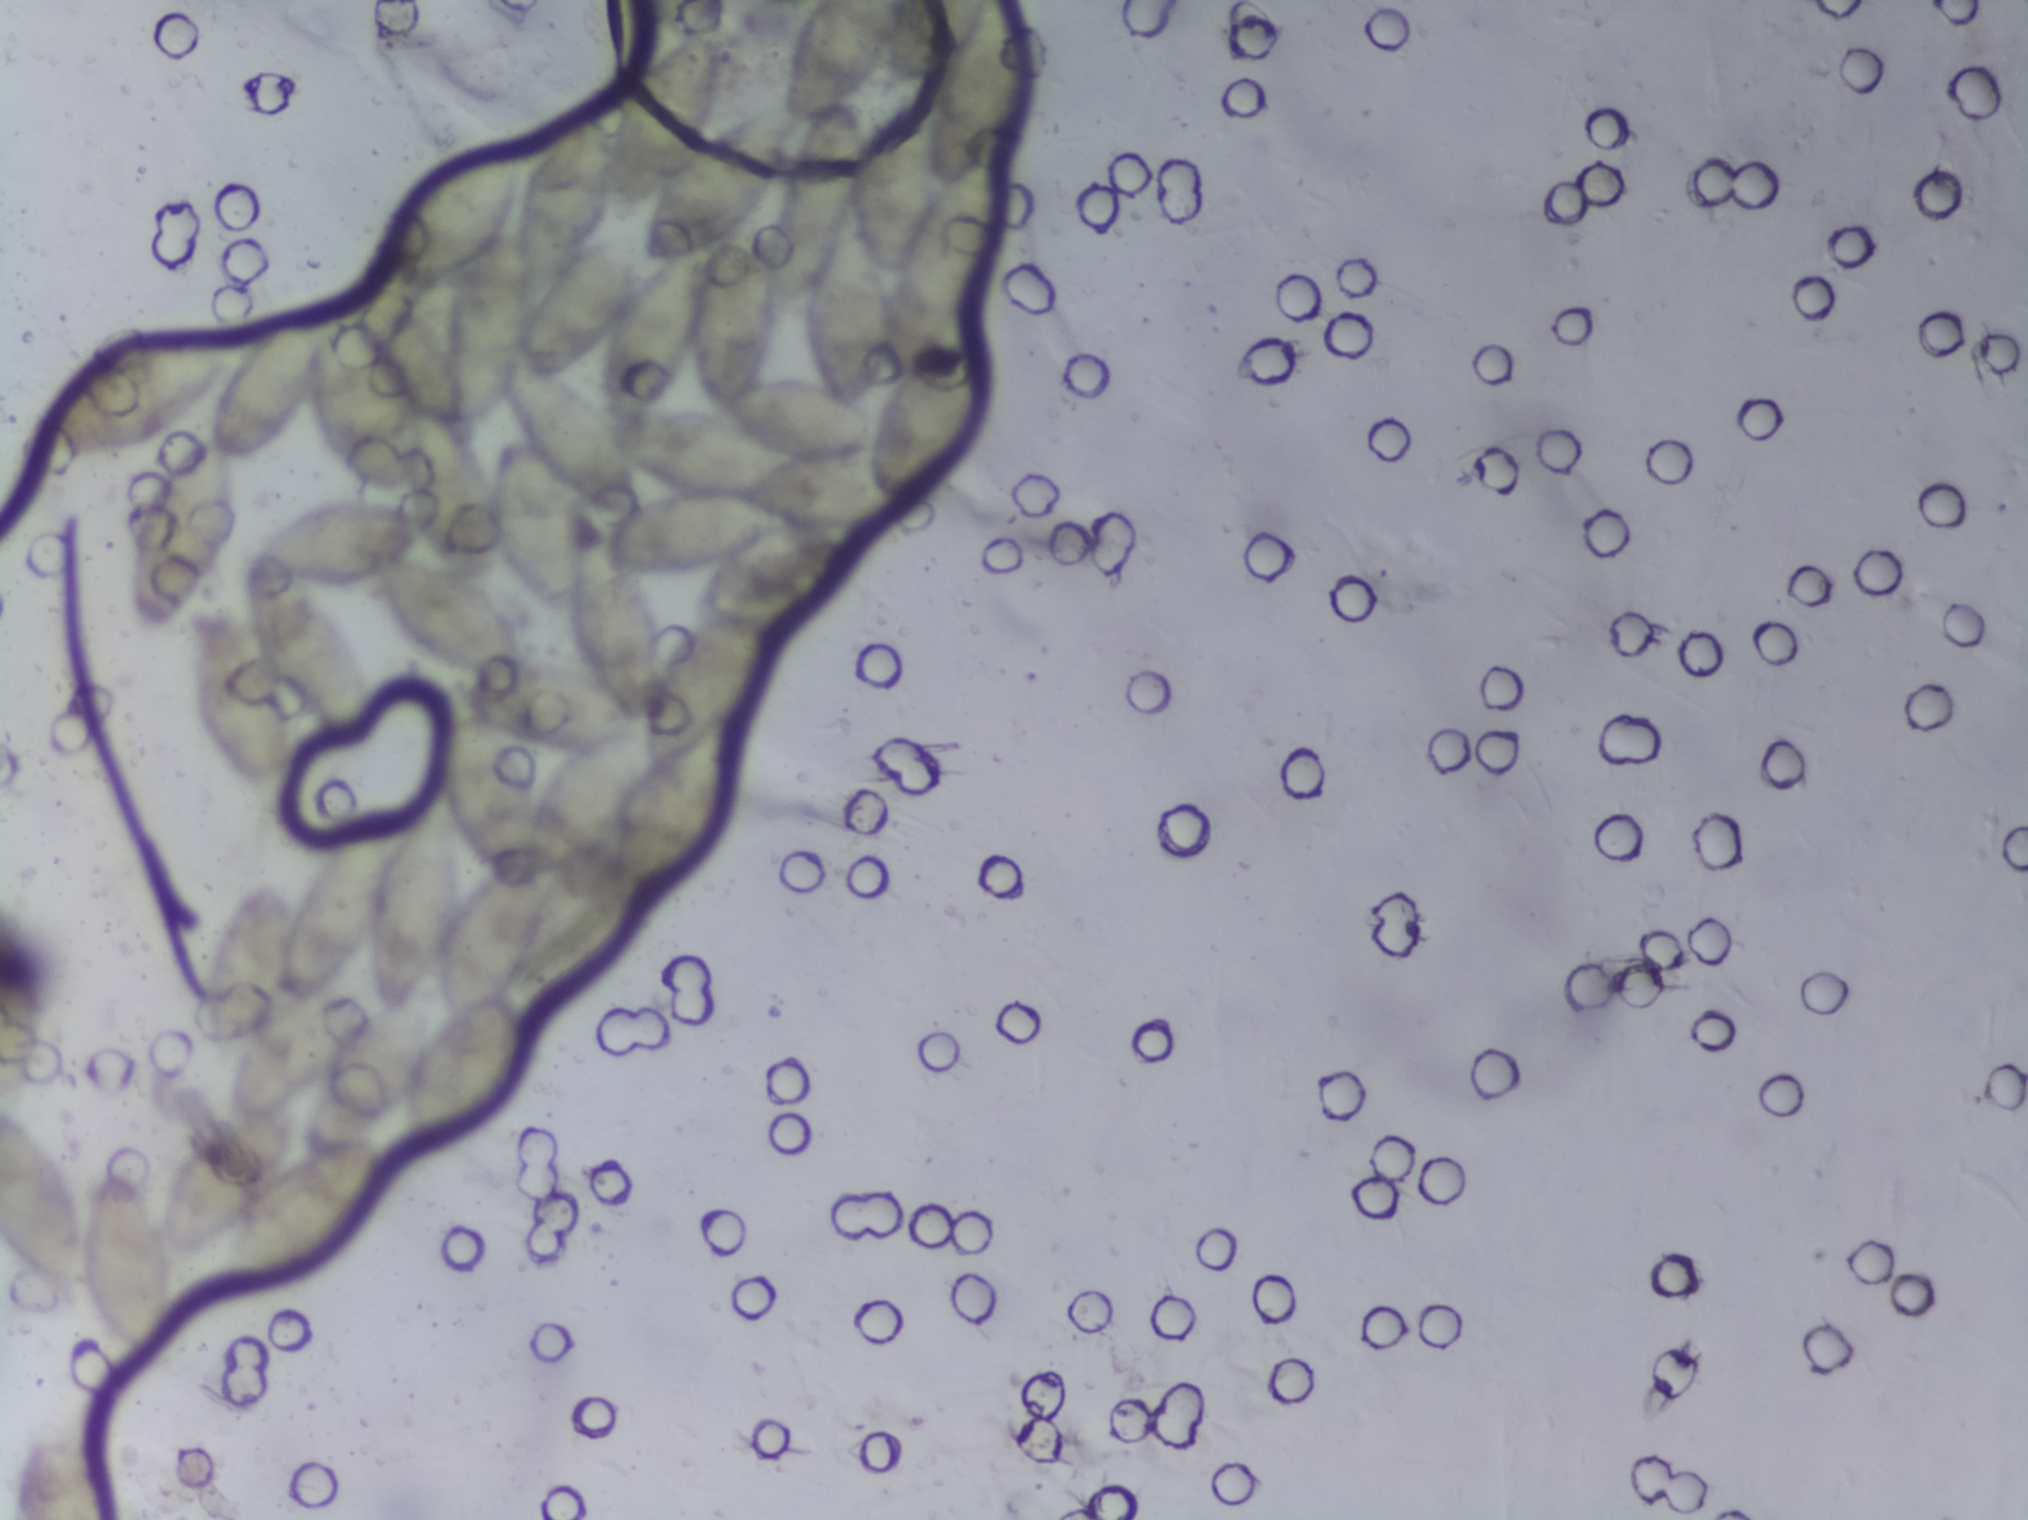
Urine filtration membrane under a 4× objective, photographed by an automated digital microscope.
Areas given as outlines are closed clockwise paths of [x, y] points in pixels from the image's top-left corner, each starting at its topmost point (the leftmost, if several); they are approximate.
Schistosoma eggs are outlined in one area of this image: outline [818, 0], [1022, 0], [1030, 15], [1027, 81], [997, 150], [1007, 161], [1007, 221], [964, 339], [978, 345], [986, 364], [986, 398], [966, 448], [942, 482], [872, 523], [866, 556], [840, 594], [778, 632], [780, 654], [764, 698], [739, 728], [744, 765], [734, 829], [690, 879], [639, 901], [633, 922], [603, 963], [521, 999], [527, 1050], [493, 1108], [473, 1124], [415, 1148], [406, 1138], [406, 1107], [386, 1119], [372, 1133], [383, 1155], [385, 1184], [371, 1220], [309, 1274], [252, 1289], [222, 1286], [232, 1226], [211, 1244], [170, 1252], [173, 1348], [159, 1362], [136, 1362], [88, 1304], [81, 1312], [60, 1312], [0, 1262], [0, 1101], [23, 1108], [51, 1139], [82, 1211], [94, 1168], [115, 1161], [145, 1186], [163, 1224], [180, 1156], [202, 1122], [230, 1105], [226, 1070], [233, 1047], [208, 1042], [204, 1008], [204, 952], [222, 913], [261, 875], [302, 881], [303, 867], [335, 825], [381, 810], [400, 838], [434, 796], [410, 672], [436, 666], [448, 678], [455, 673], [385, 619], [372, 574], [316, 580], [370, 657], [382, 724], [373, 743], [346, 748], [289, 700], [296, 775], [276, 793], [258, 796], [229, 775], [207, 732], [191, 674], [191, 618], [154, 638], [138, 631], [131, 616], [134, 500], [157, 471], [215, 424], [215, 398], [194, 424], [121, 456], [26, 458], [26, 417], [78, 363], [134, 339], [217, 337], [231, 348], [231, 368], [252, 337], [293, 313], [337, 310], [374, 330], [407, 288], [385, 278], [385, 216], [396, 191], [399, 200], [448, 161], [505, 142], [514, 142], [526, 159], [534, 140], [591, 102], [610, 114], [628, 78], [627, 65], [661, 36], [689, 24], [727, 26], [727, 72], [714, 128], [754, 106], [790, 99], [791, 30] (eggs clustered together; reaching the left and top edges of the frame). Eggs that touch can end up inside the same outlined area.